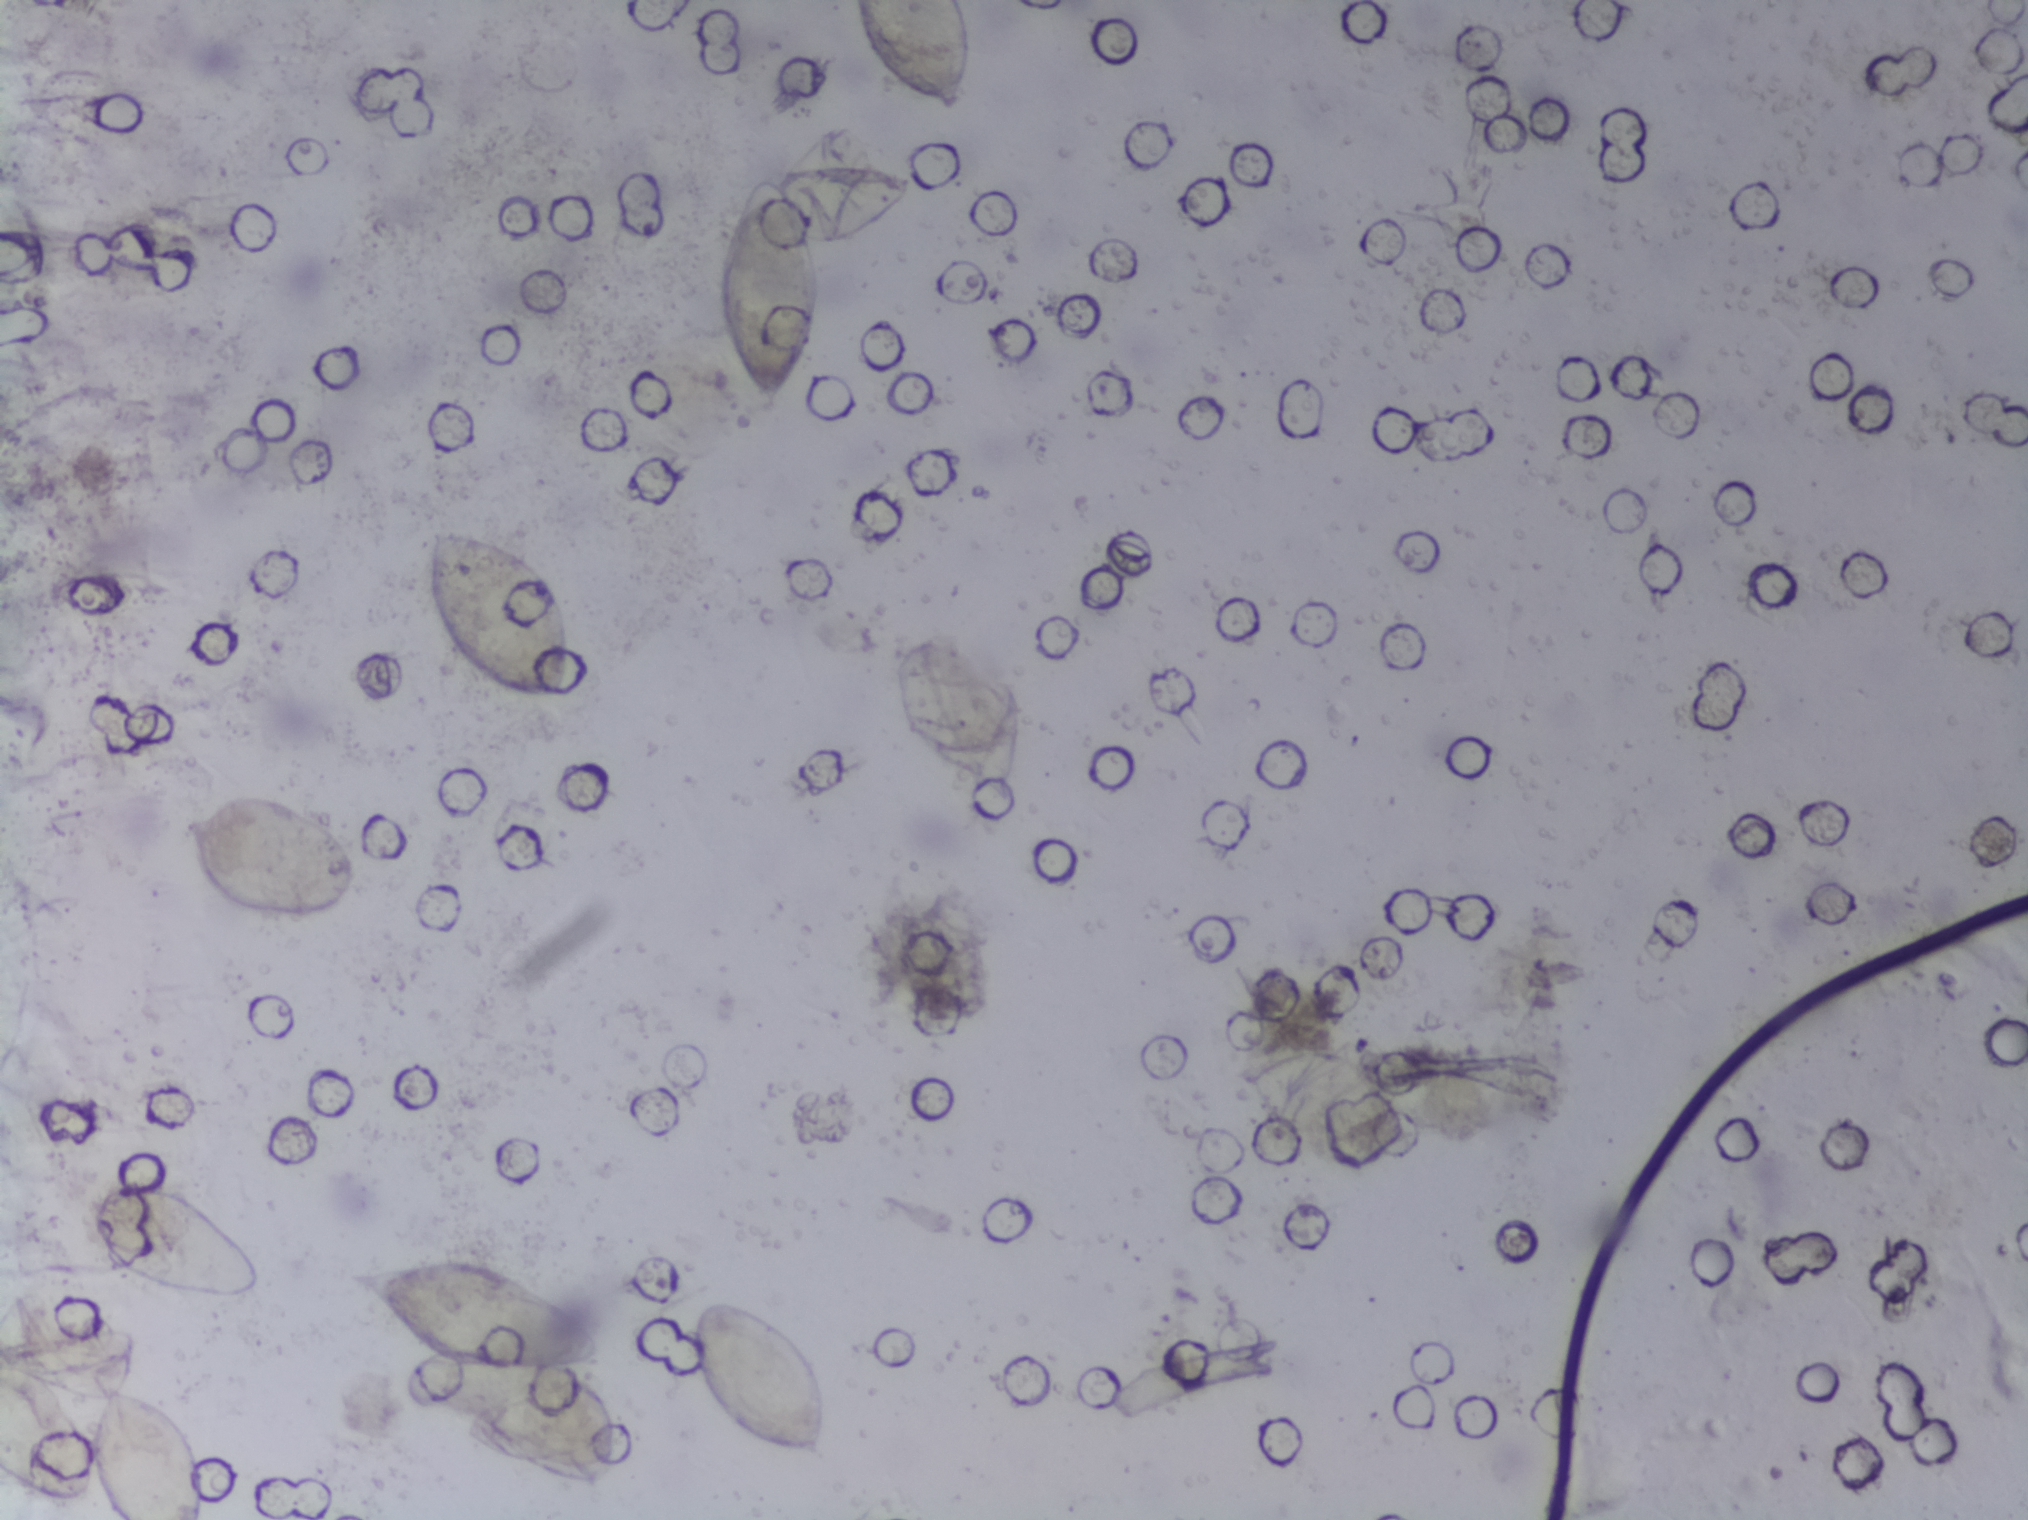
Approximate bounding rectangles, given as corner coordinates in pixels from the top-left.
Ten areas of this image are outlined as Schistosoma eggs, from left to right: (x1=0, y1=1348, x2=218, y2=1519) (reaching the left and bottom edges of the frame); (x1=82, y1=1179, x2=261, y2=1300); (x1=176, y1=788, x2=362, y2=921); (x1=339, y1=1256, x2=625, y2=1484); (x1=421, y1=524, x2=572, y2=697); (x1=686, y1=1294, x2=834, y2=1463); (x1=715, y1=168, x2=824, y2=417); (x1=851, y1=0, x2=974, y2=113) (reaching the top edge of the frame); (x1=886, y1=630, x2=1029, y2=804); (x1=1237, y1=1051, x2=1409, y2=1161). The marked pixels themselves, not the boxes around them, cover about 6.3% of the image. A single outlined area may contain several eggs.
Microscope photograph (4× objective) of a membrane that a urine sample was filtered through. The image covers about 1.5 × 1.1 mm of the membrane.